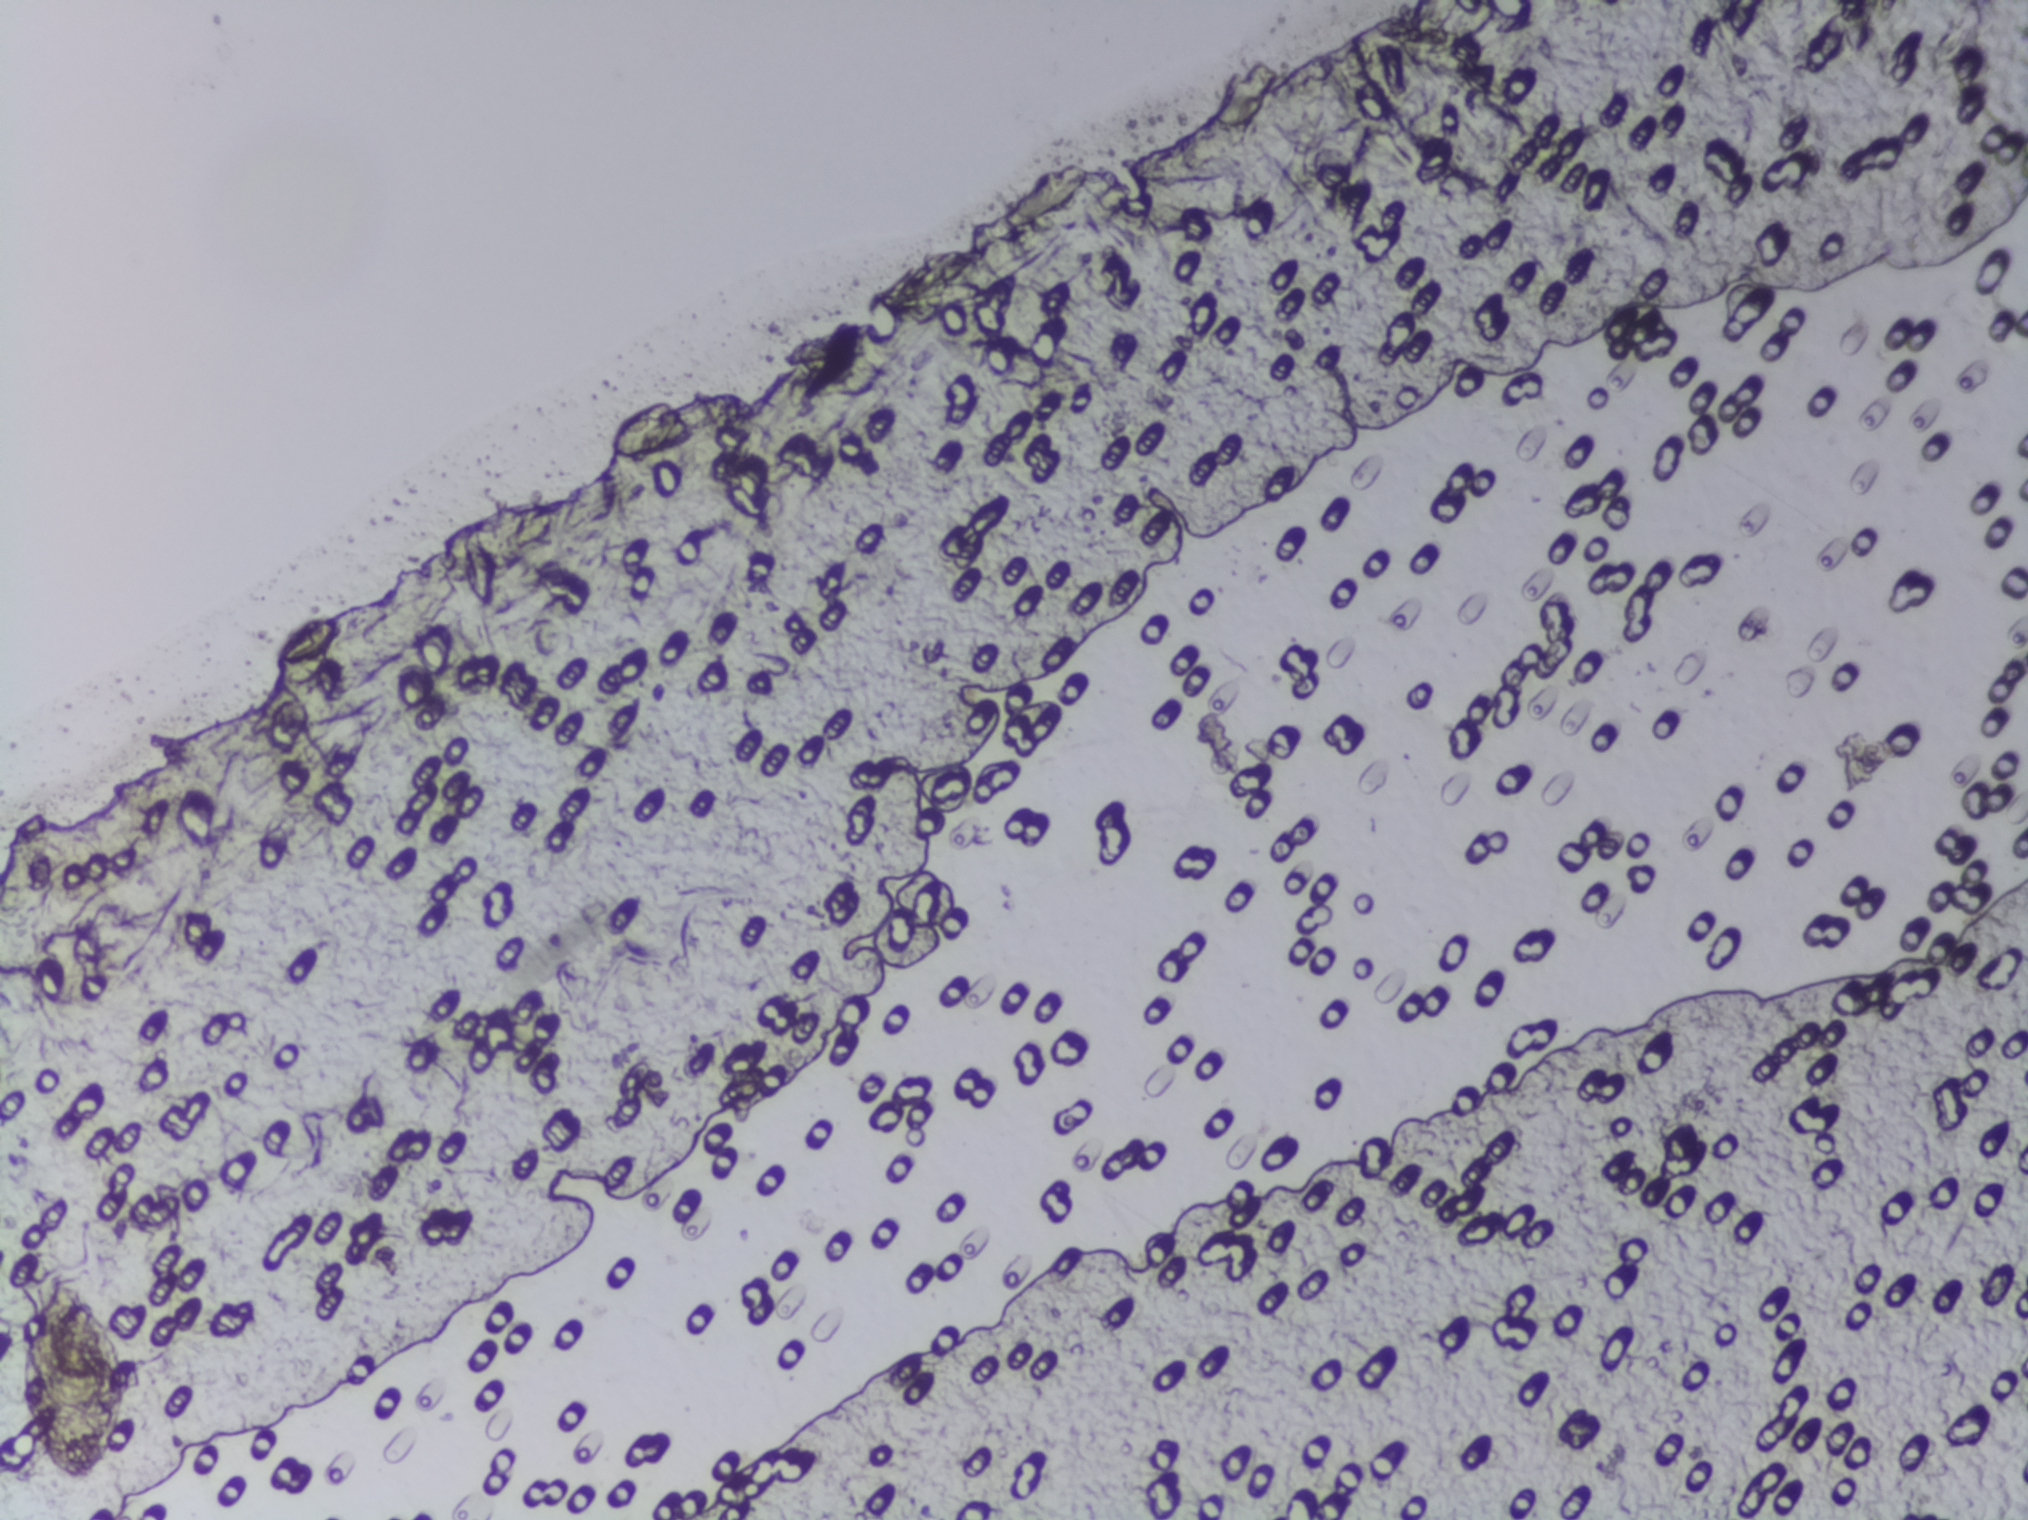
Microscope photograph (4× objective) of a membrane that a urine sample was filtered through.
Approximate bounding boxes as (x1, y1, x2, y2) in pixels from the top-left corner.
Findings: one area outlined as Schistosoma eggs. Location: (20, 1272, 125, 1482). Eggs that touch can end up inside the same outlined area.